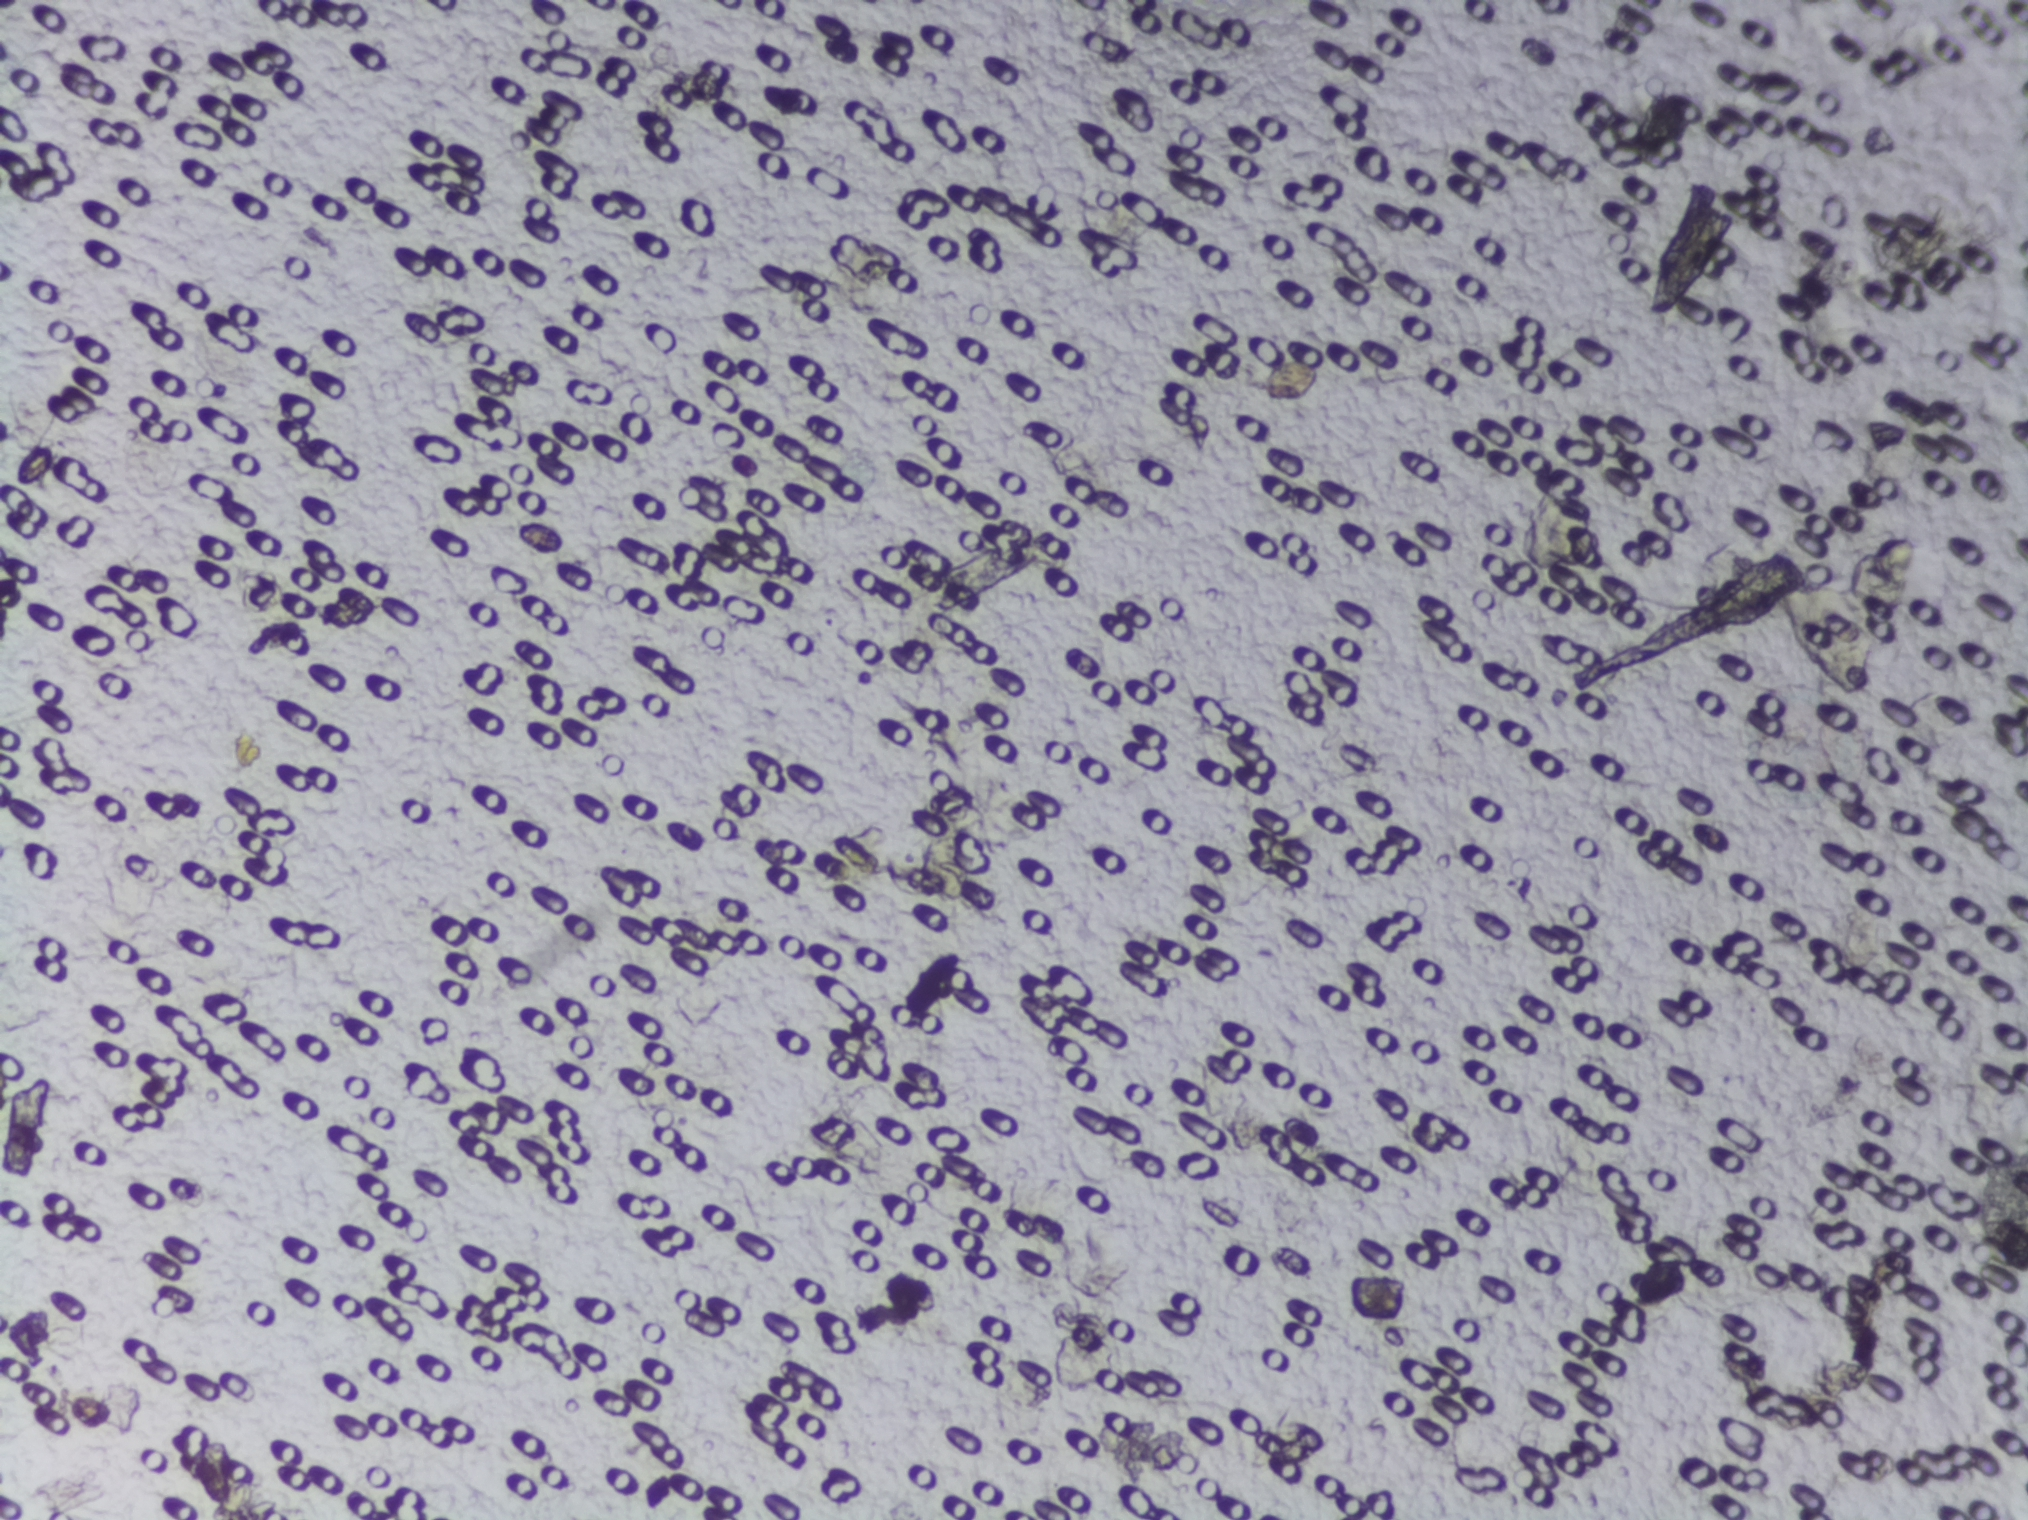
Urine filtration membrane under a 4× objective, photographed by an automated digital microscope. The image covers about 1.5 × 1.1 mm of the membrane.
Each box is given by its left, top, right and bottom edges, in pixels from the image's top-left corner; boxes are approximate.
Findings: one area outlined as Schistosoma eggs. Location: (left=1264, top=357, right=1320, bottom=402). Eggs that touch can end up inside the same outlined area.